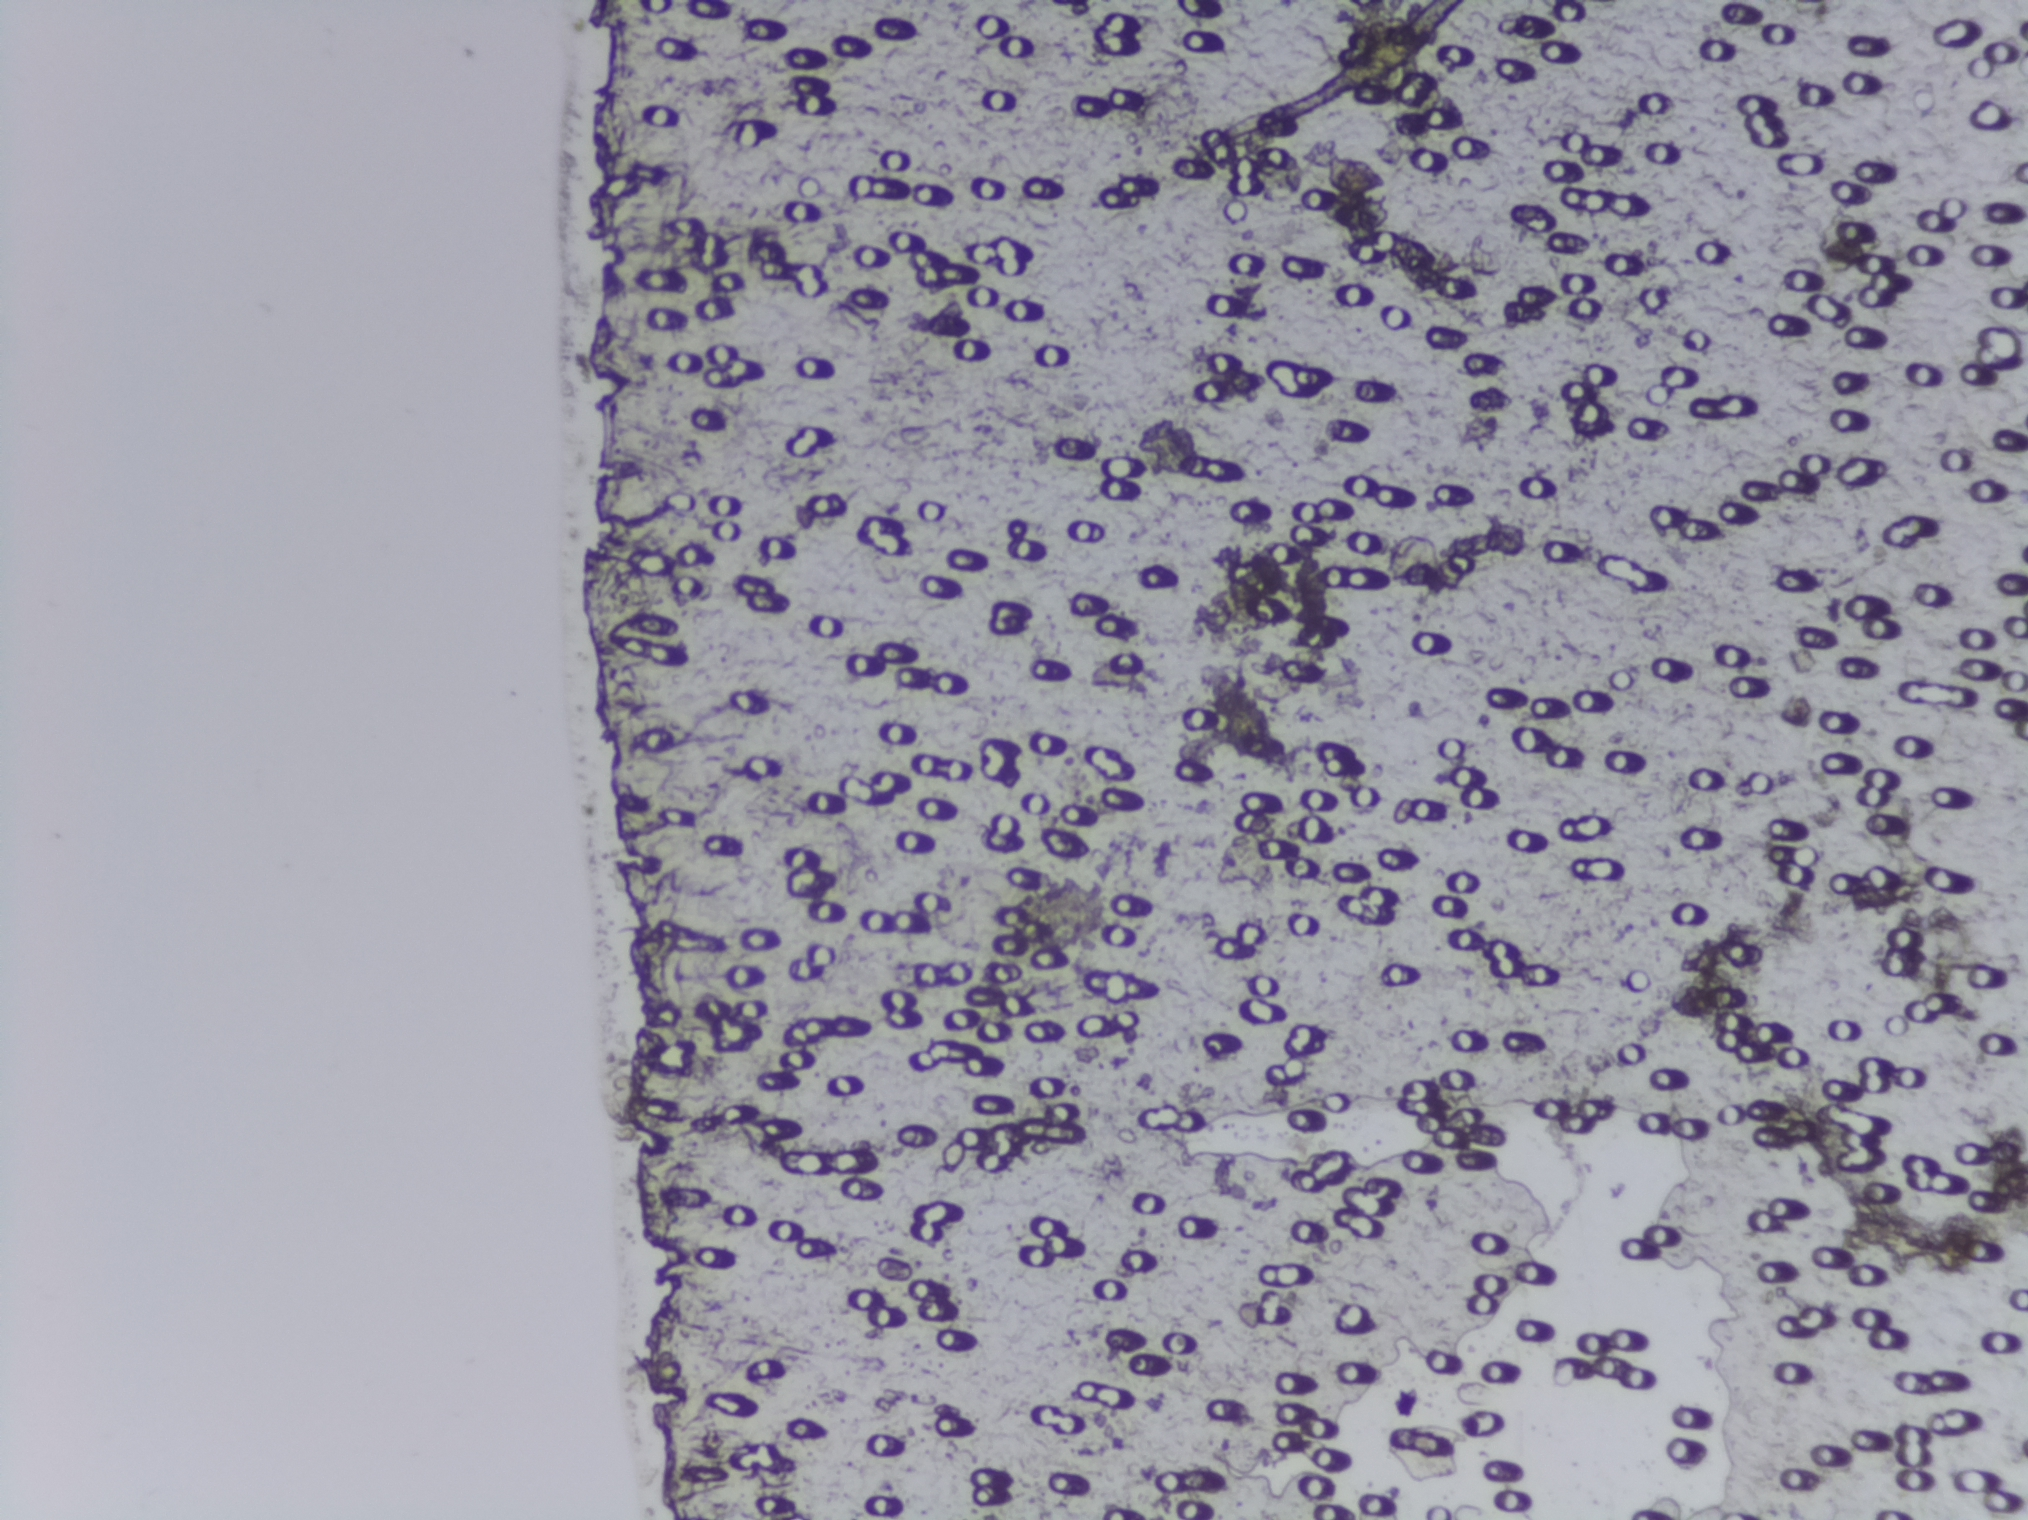
One field of view of a urine filter membrane, 4× objective, 2028 × 1520 pixels.
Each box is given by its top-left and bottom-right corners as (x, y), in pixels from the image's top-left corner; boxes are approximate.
No Schistosoma egg is outlined in this image's expert annotation.